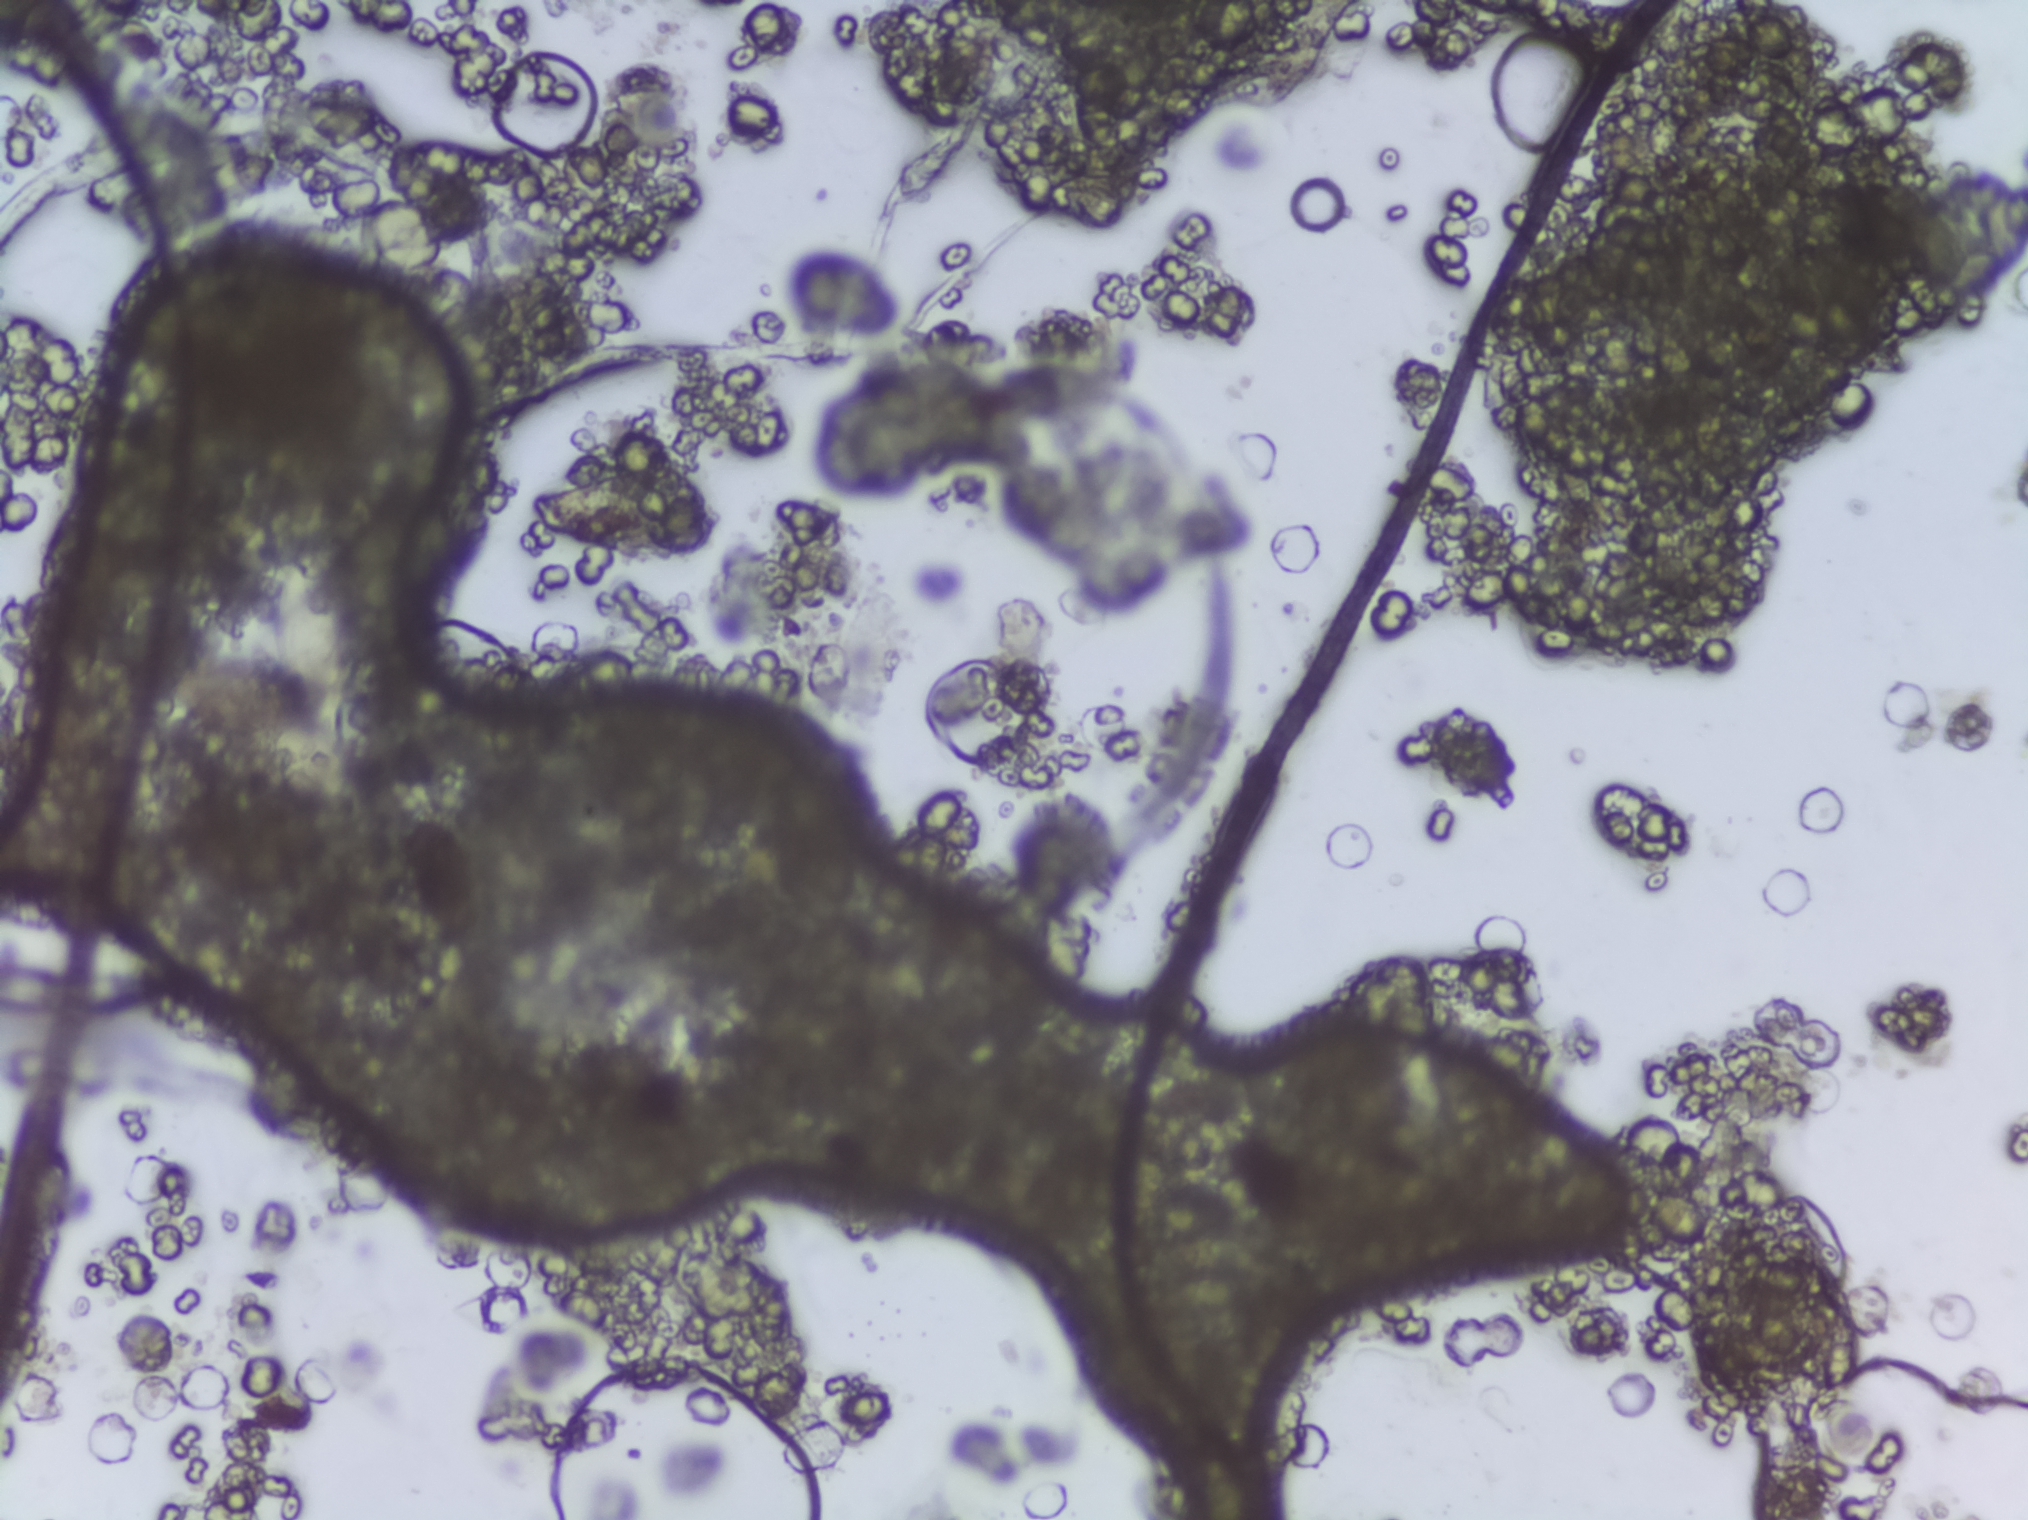
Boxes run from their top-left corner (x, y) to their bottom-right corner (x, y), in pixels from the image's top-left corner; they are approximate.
Schistosoma eggs: none outlined.
Urine filter membrane photographed through a 4× microscope objective.